Urine filtration membrane under a 4× objective, photographed by an automated digital microscope.
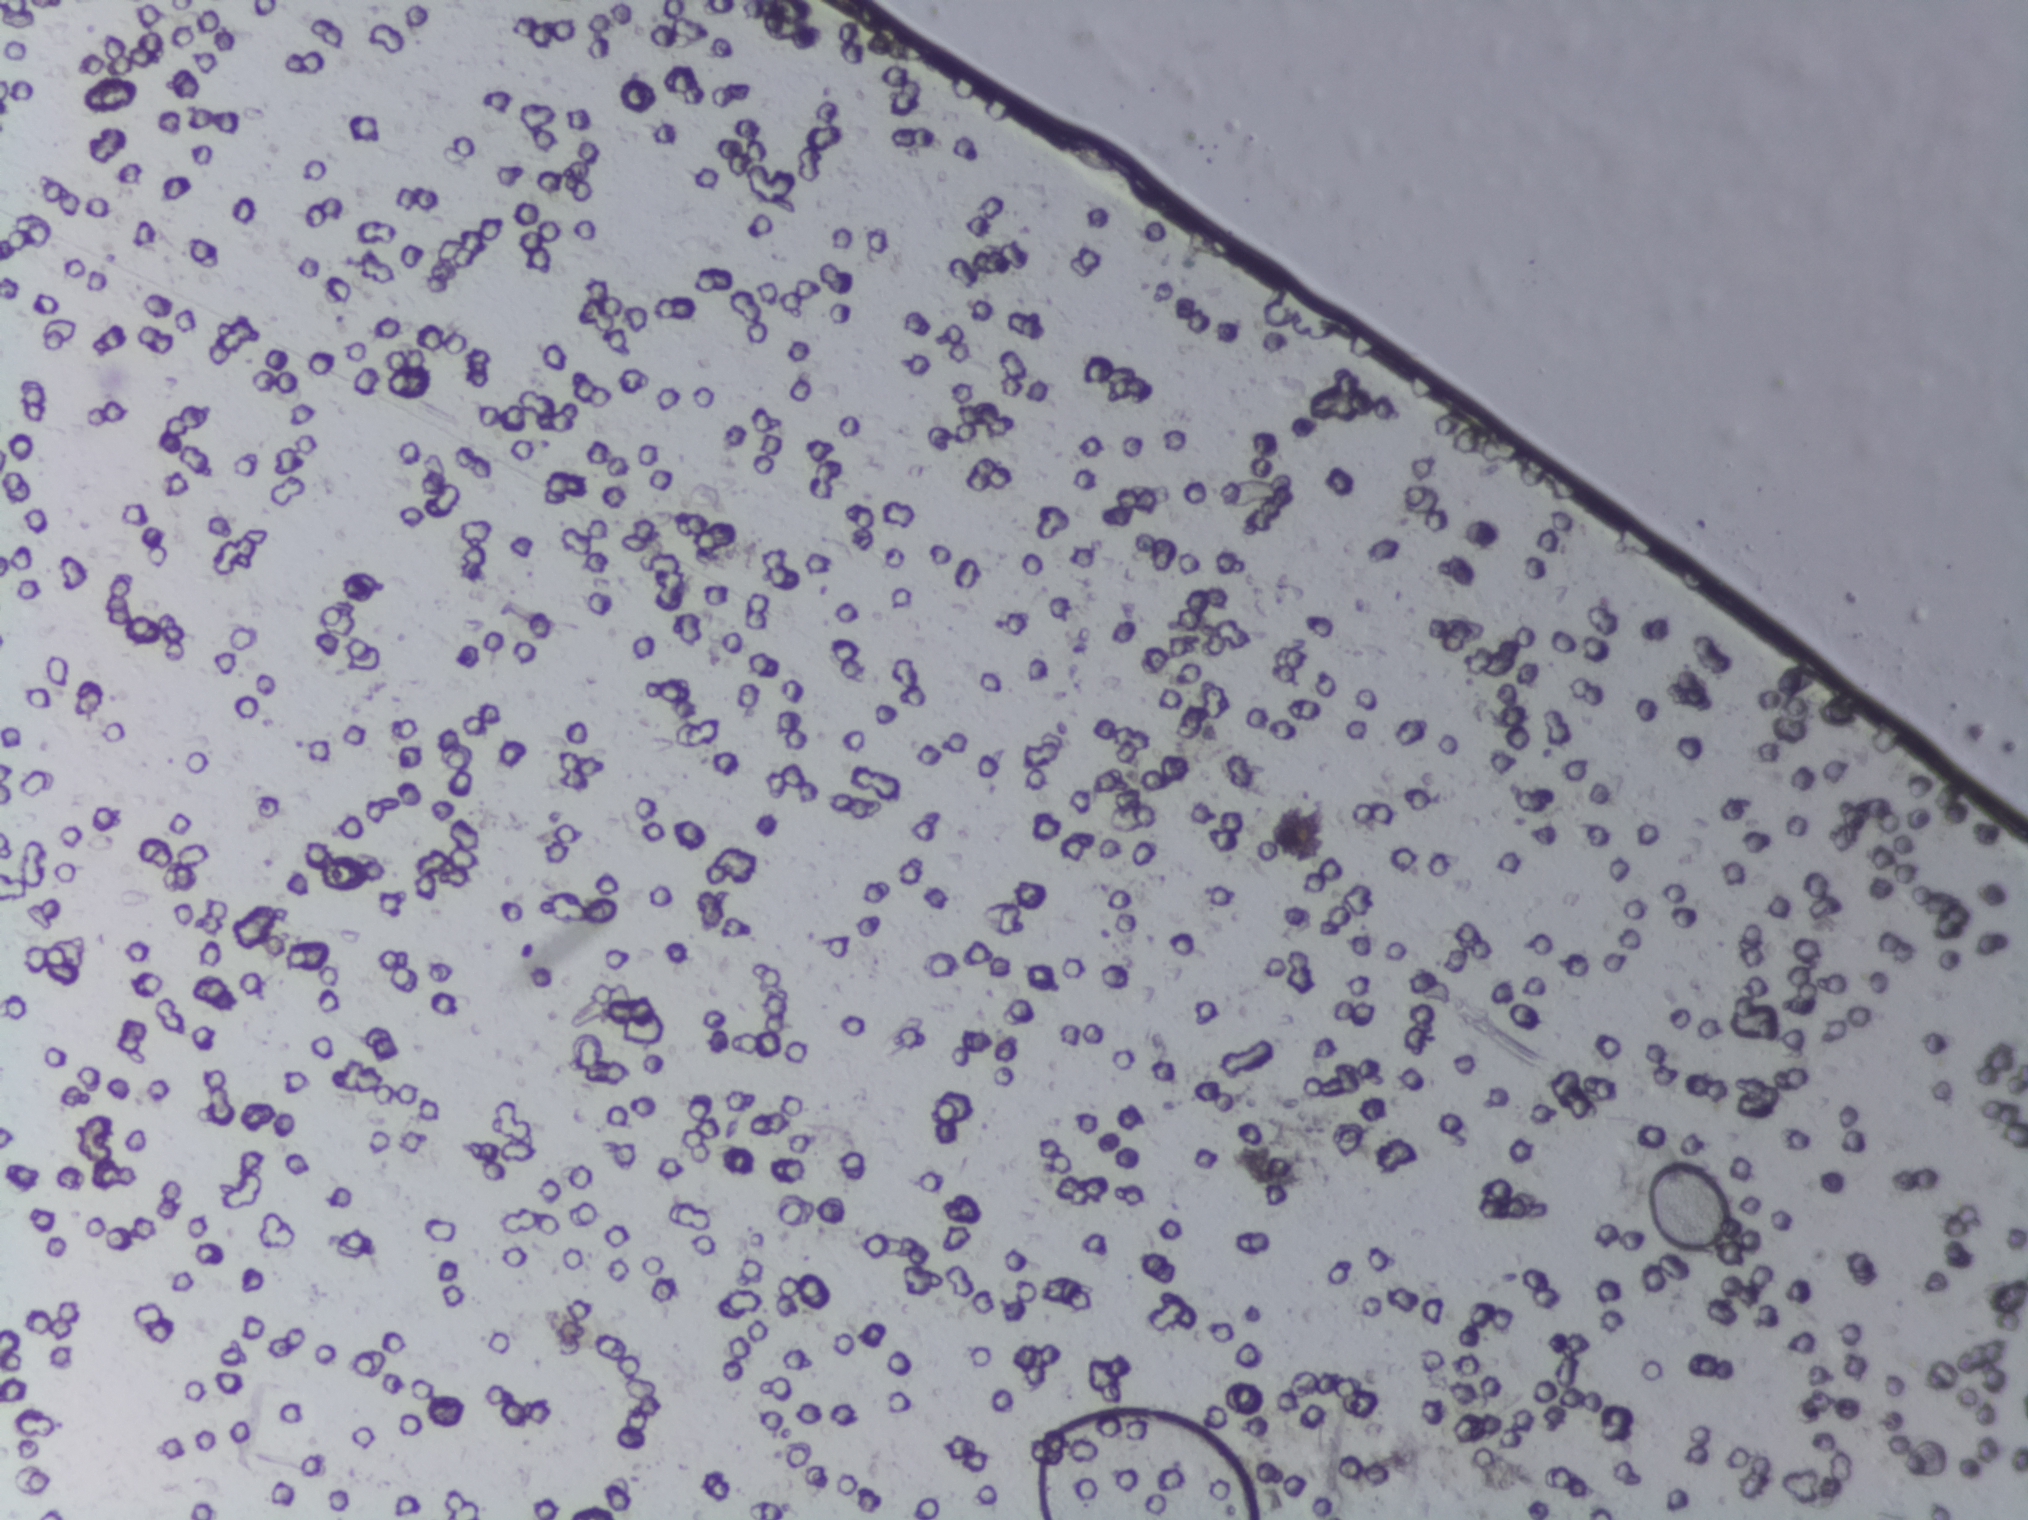
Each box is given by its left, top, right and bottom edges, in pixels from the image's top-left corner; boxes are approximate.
The expert annotation outlines no Schistosoma egg in this image.